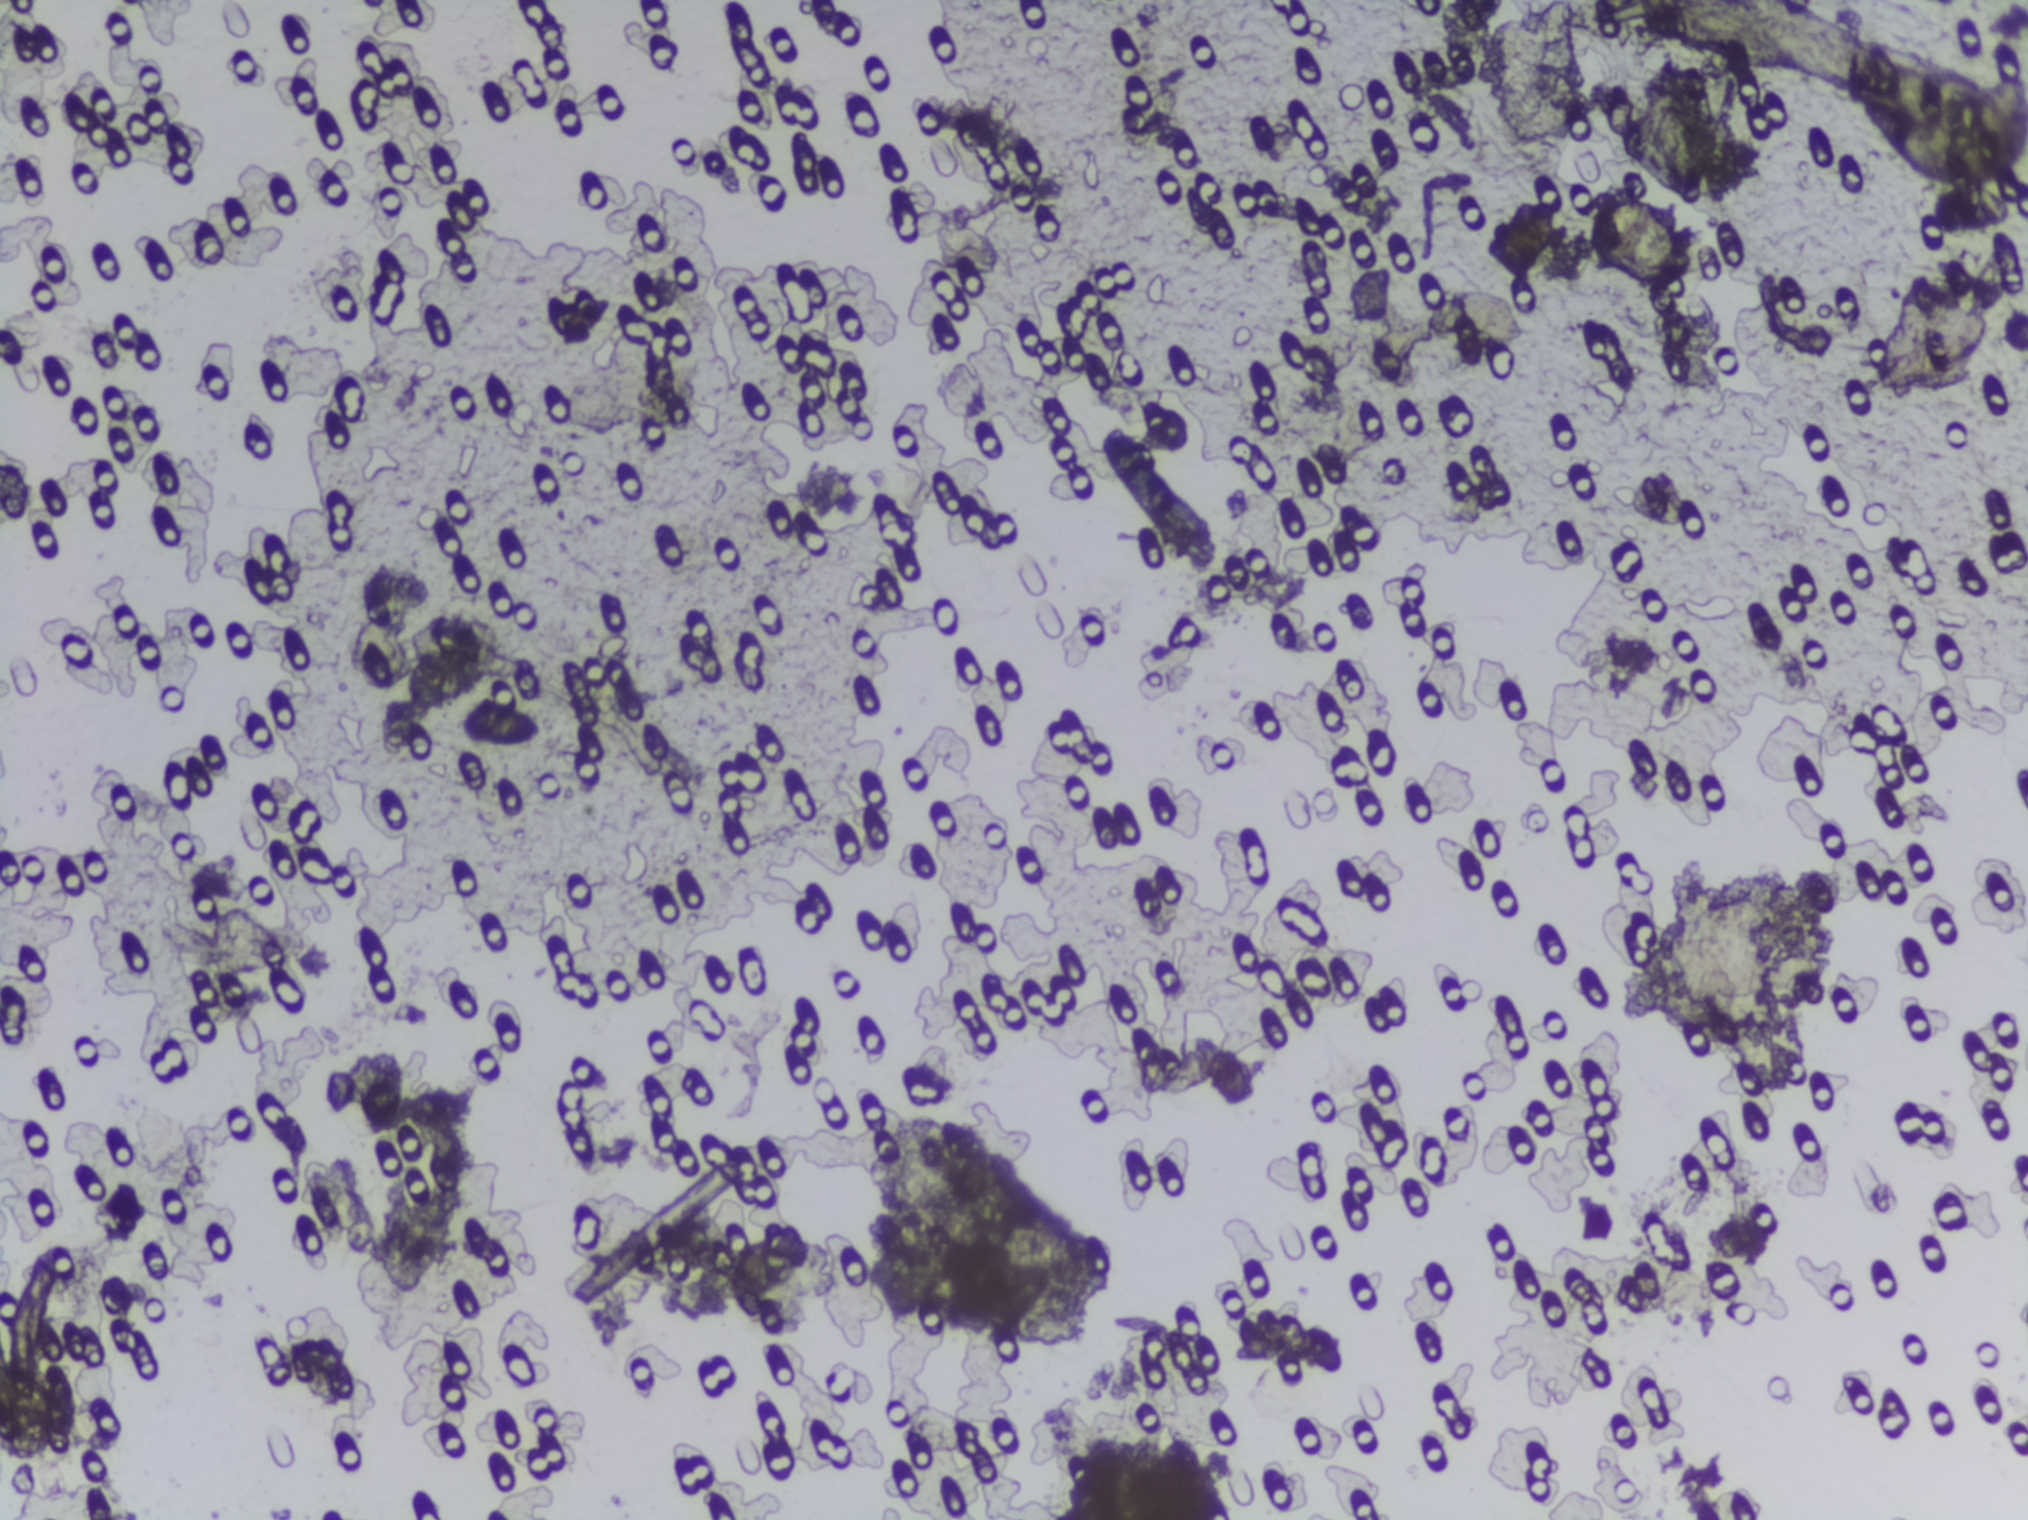
One field of view of a urine filter membrane, 4× objective, 2028 × 1520 pixels. Field of view: about 1.5 mm wide and 1.1 mm high.
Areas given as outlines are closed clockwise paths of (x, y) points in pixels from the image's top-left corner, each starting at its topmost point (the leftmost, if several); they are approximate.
No area of this image was outlined as a Schistosoma egg.